One field of view of a urine filter membrane, 4× objective, 2028 × 1520 pixels. Field of view: about 1.5 mm wide and 1.1 mm high.
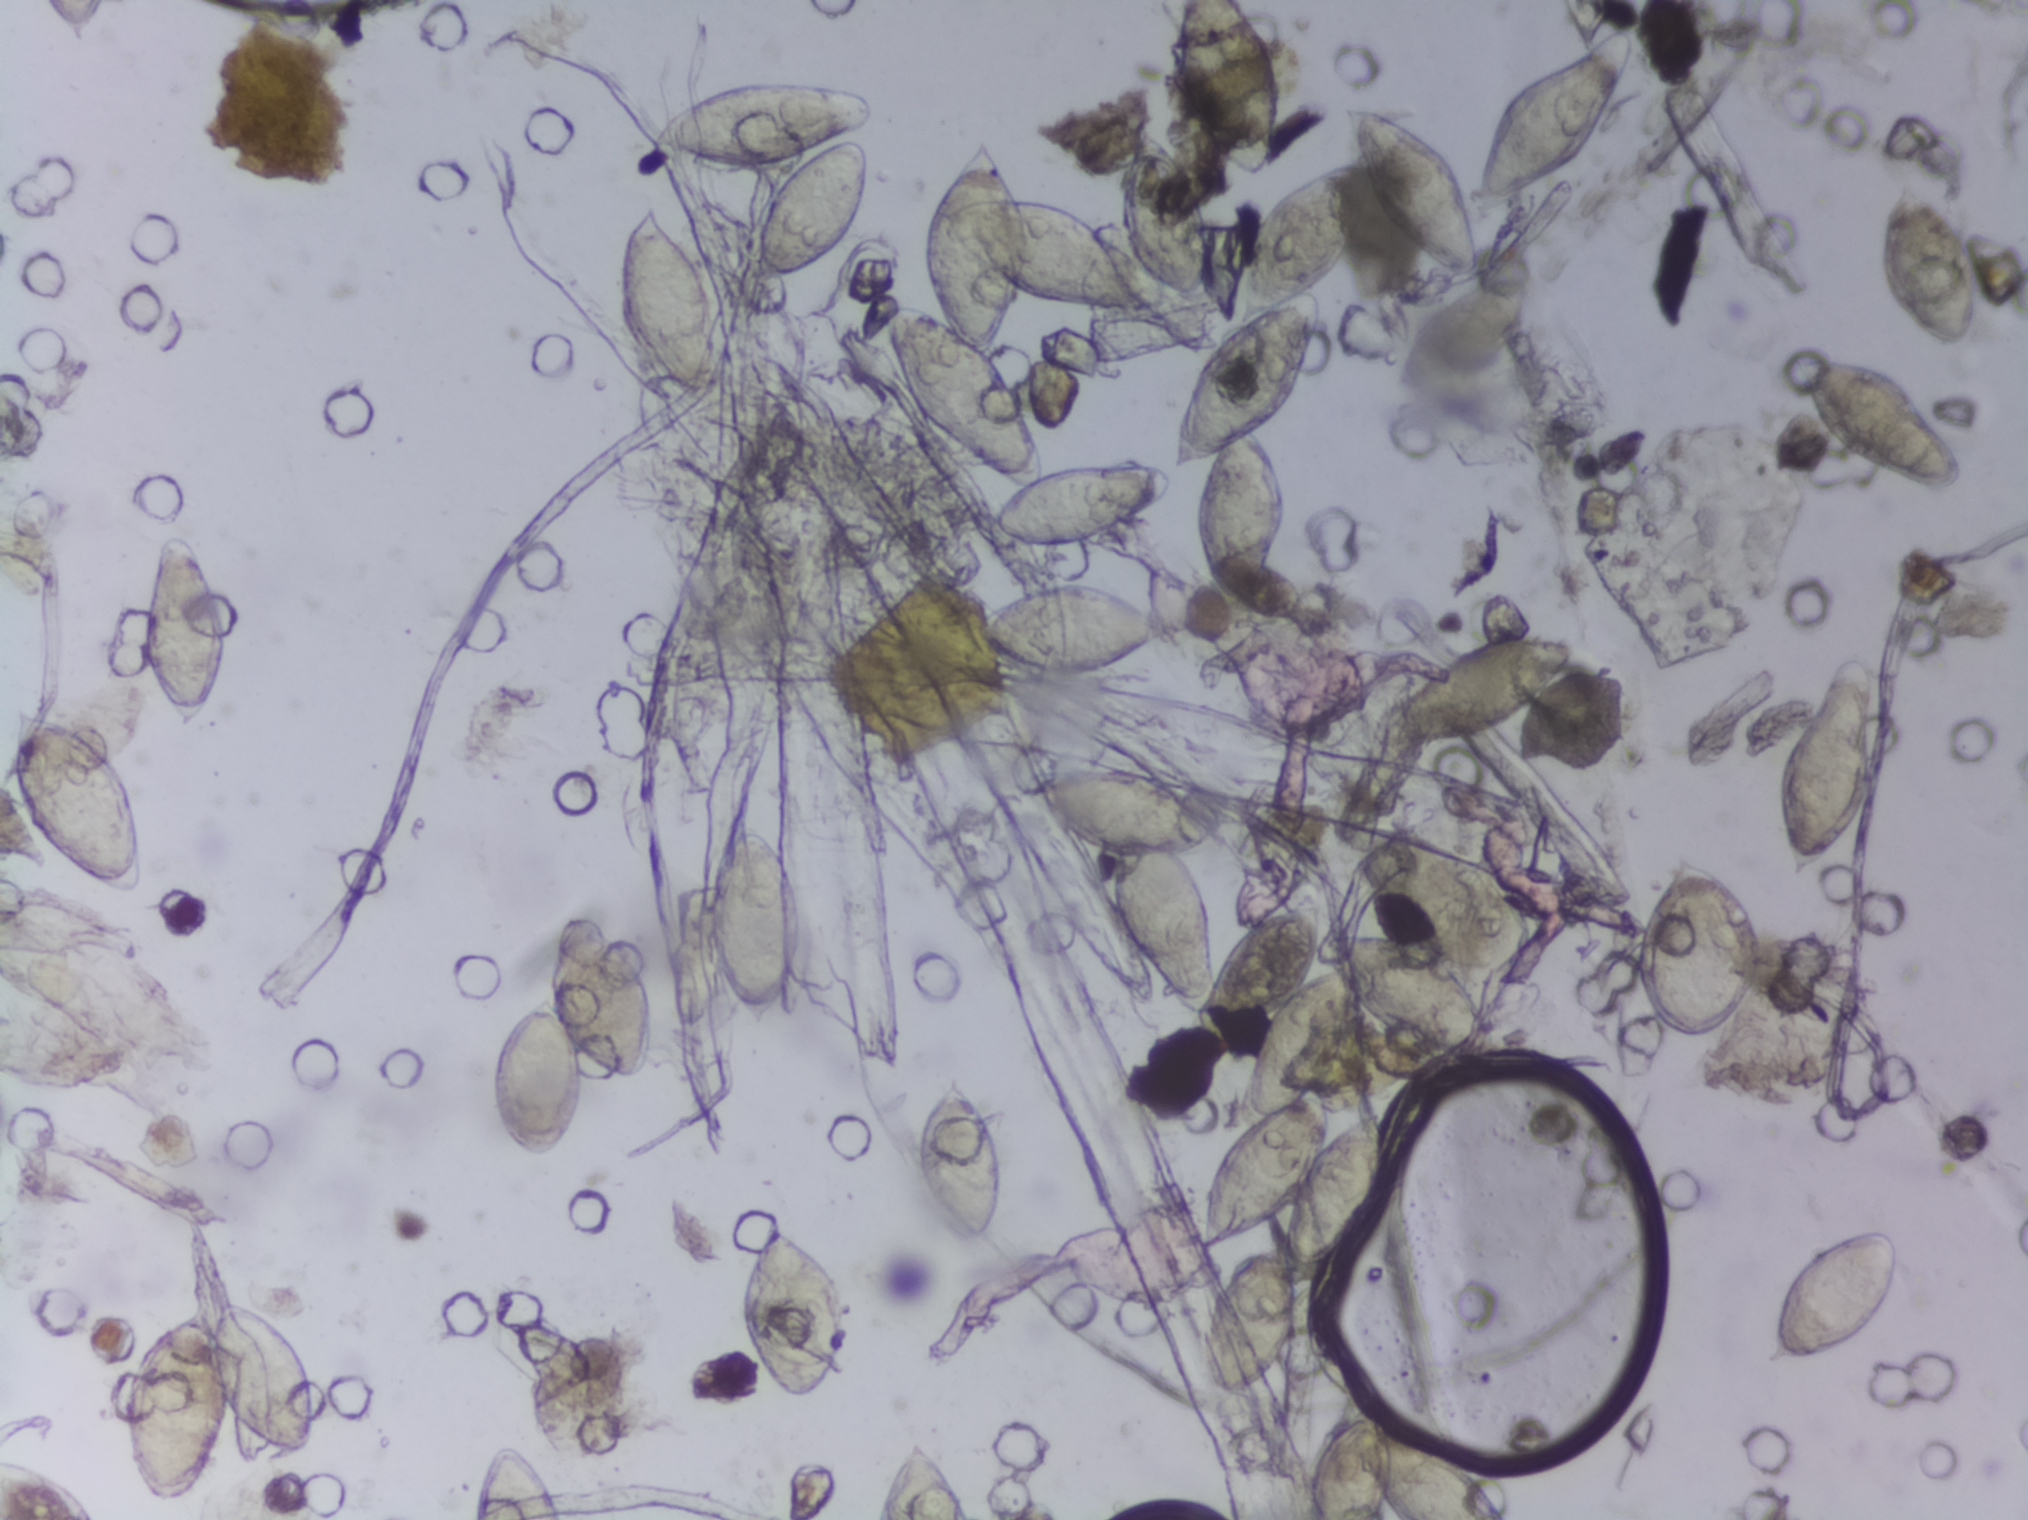
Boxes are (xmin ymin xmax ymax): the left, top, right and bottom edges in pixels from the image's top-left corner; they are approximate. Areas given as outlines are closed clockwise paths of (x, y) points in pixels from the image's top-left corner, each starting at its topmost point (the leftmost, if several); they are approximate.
24 areas of this image are outlined as Schistosoma eggs, from left to right: box (xmin=0 ymin=1460 xmax=94 ymax=1519) (reaching the left and bottom edges of the frame); box (xmin=6 ymin=700 xmax=144 ymax=895); box (xmin=138 ymin=525 xmax=224 ymax=730); box (xmin=121 ymin=1300 xmax=319 ymax=1503); box (xmin=470 ymin=1443 xmax=567 ymax=1519) (reaching the bottom edge of the frame); box (xmin=492 ymin=911 xmax=654 ymax=1160); box (xmin=614 ymin=203 xmax=721 ymax=402); box (xmin=708 ymin=818 xmax=802 ymax=1031); box (xmin=656 ymin=74 xmax=875 ymax=286); box (xmin=737 ymin=1218 xmax=847 ymax=1400); box (xmin=875 ymin=1436 xmax=974 ymax=1519) (reaching the bottom edge of the frame); box (xmin=912 ymin=1072 xmax=1004 ymax=1242); outline (1145, 118), (1186, 161), (1200, 192), (1213, 268), (1198, 300), (1156, 312), (1107, 312), (1026, 294), (996, 357), (1033, 414), (1044, 471), (1089, 458), (1144, 458), (1167, 468), (1174, 492), (1157, 512), (1131, 519), (1091, 544), (1064, 550), (1015, 546), (991, 537), (983, 518), (1017, 486), (999, 482), (917, 417), (882, 338), (876, 304), (882, 299), (934, 309), (922, 248), (927, 202), (978, 135), (998, 144), (1020, 193), (1078, 207), (1121, 244), (1115, 173) (eggs clustered together); box (xmin=973 ymin=577 xmax=1172 ymax=681); box (xmin=1167 ymin=0 xmax=1283 ymax=184) (reaching the top edge of the frame); outline (1100, 764), (1161, 772), (1221, 818), (1222, 832), (1212, 847), (1192, 858), (1206, 882), (1217, 955), (1257, 907), (1308, 889), (1324, 900), (1322, 934), (1345, 927), (1384, 929), (1353, 872), (1352, 836), (1368, 823), (1465, 842), (1503, 868), (1536, 917), (1536, 971), (1498, 980), (1463, 976), (1500, 1027), (1506, 1060), (1437, 1061), (1362, 1012), (1347, 1059), (1327, 1087), (1329, 1123), (1357, 1102), (1377, 1104), (1388, 1116), (1387, 1212), (1357, 1257), (1329, 1273), (1301, 1275), (1301, 1317), (1288, 1359), (1263, 1383), (1227, 1400), (1215, 1401), (1201, 1373), (1199, 1338), (1209, 1291), (1243, 1252), (1272, 1244), (1280, 1224), (1241, 1235), (1226, 1253), (1206, 1258), (1198, 1212), (1215, 1147), (1240, 1125), (1238, 1084), (1263, 1030), (1240, 1037), (1193, 1035), (1192, 1014), (1130, 957), (1105, 910), (1106, 853), (1040, 817), (1020, 793), (1025, 772) (eggs clustered together); outline (1557, 0), (1625, 0), (1612, 25), (1629, 24), (1637, 47), (1625, 89), (1574, 169), (1532, 194), (1473, 207), (1484, 264), (1512, 245), (1530, 254), (1532, 305), (1521, 341), (1487, 374), (1432, 388), (1397, 384), (1395, 365), (1413, 325), (1430, 302), (1467, 279), (1440, 272), (1371, 204), (1351, 257), (1321, 287), (1323, 313), (1296, 402), (1257, 431), (1272, 445), (1285, 490), (1281, 545), (1265, 591), (1246, 610), (1226, 613), (1198, 567), (1191, 525), (1200, 466), (1175, 468), (1173, 421), (1180, 386), (1197, 355), (1237, 322), (1235, 259), (1249, 217), (1305, 173), (1357, 156), (1340, 130), (1339, 105), (1347, 101), (1383, 104), (1433, 134), (1456, 158), (1474, 203), (1480, 145), (1507, 87), (1576, 46) (eggs clustered together; reaching the top edge of the frame); box (xmin=1306 ymin=1403 xmax=1511 ymax=1519) (reaching the bottom edge of the frame); box (xmin=1368 ymin=632 xmax=1574 ymax=748); box (xmin=1645 ymin=854 xmax=1762 ymax=1046); box (xmin=1770 ymin=649 xmax=1879 ymax=881); box (xmin=1764 ymin=1223 xmax=1900 ymax=1369); box (xmin=1794 ymin=353 xmax=1965 ymax=494); box (xmin=1877 ymin=180 xmax=1975 ymax=352). The marked pixels themselves, not the boxes and the outlines around them, cover about 19% of the image. Eggs that touch can end up inside the same outlined area.